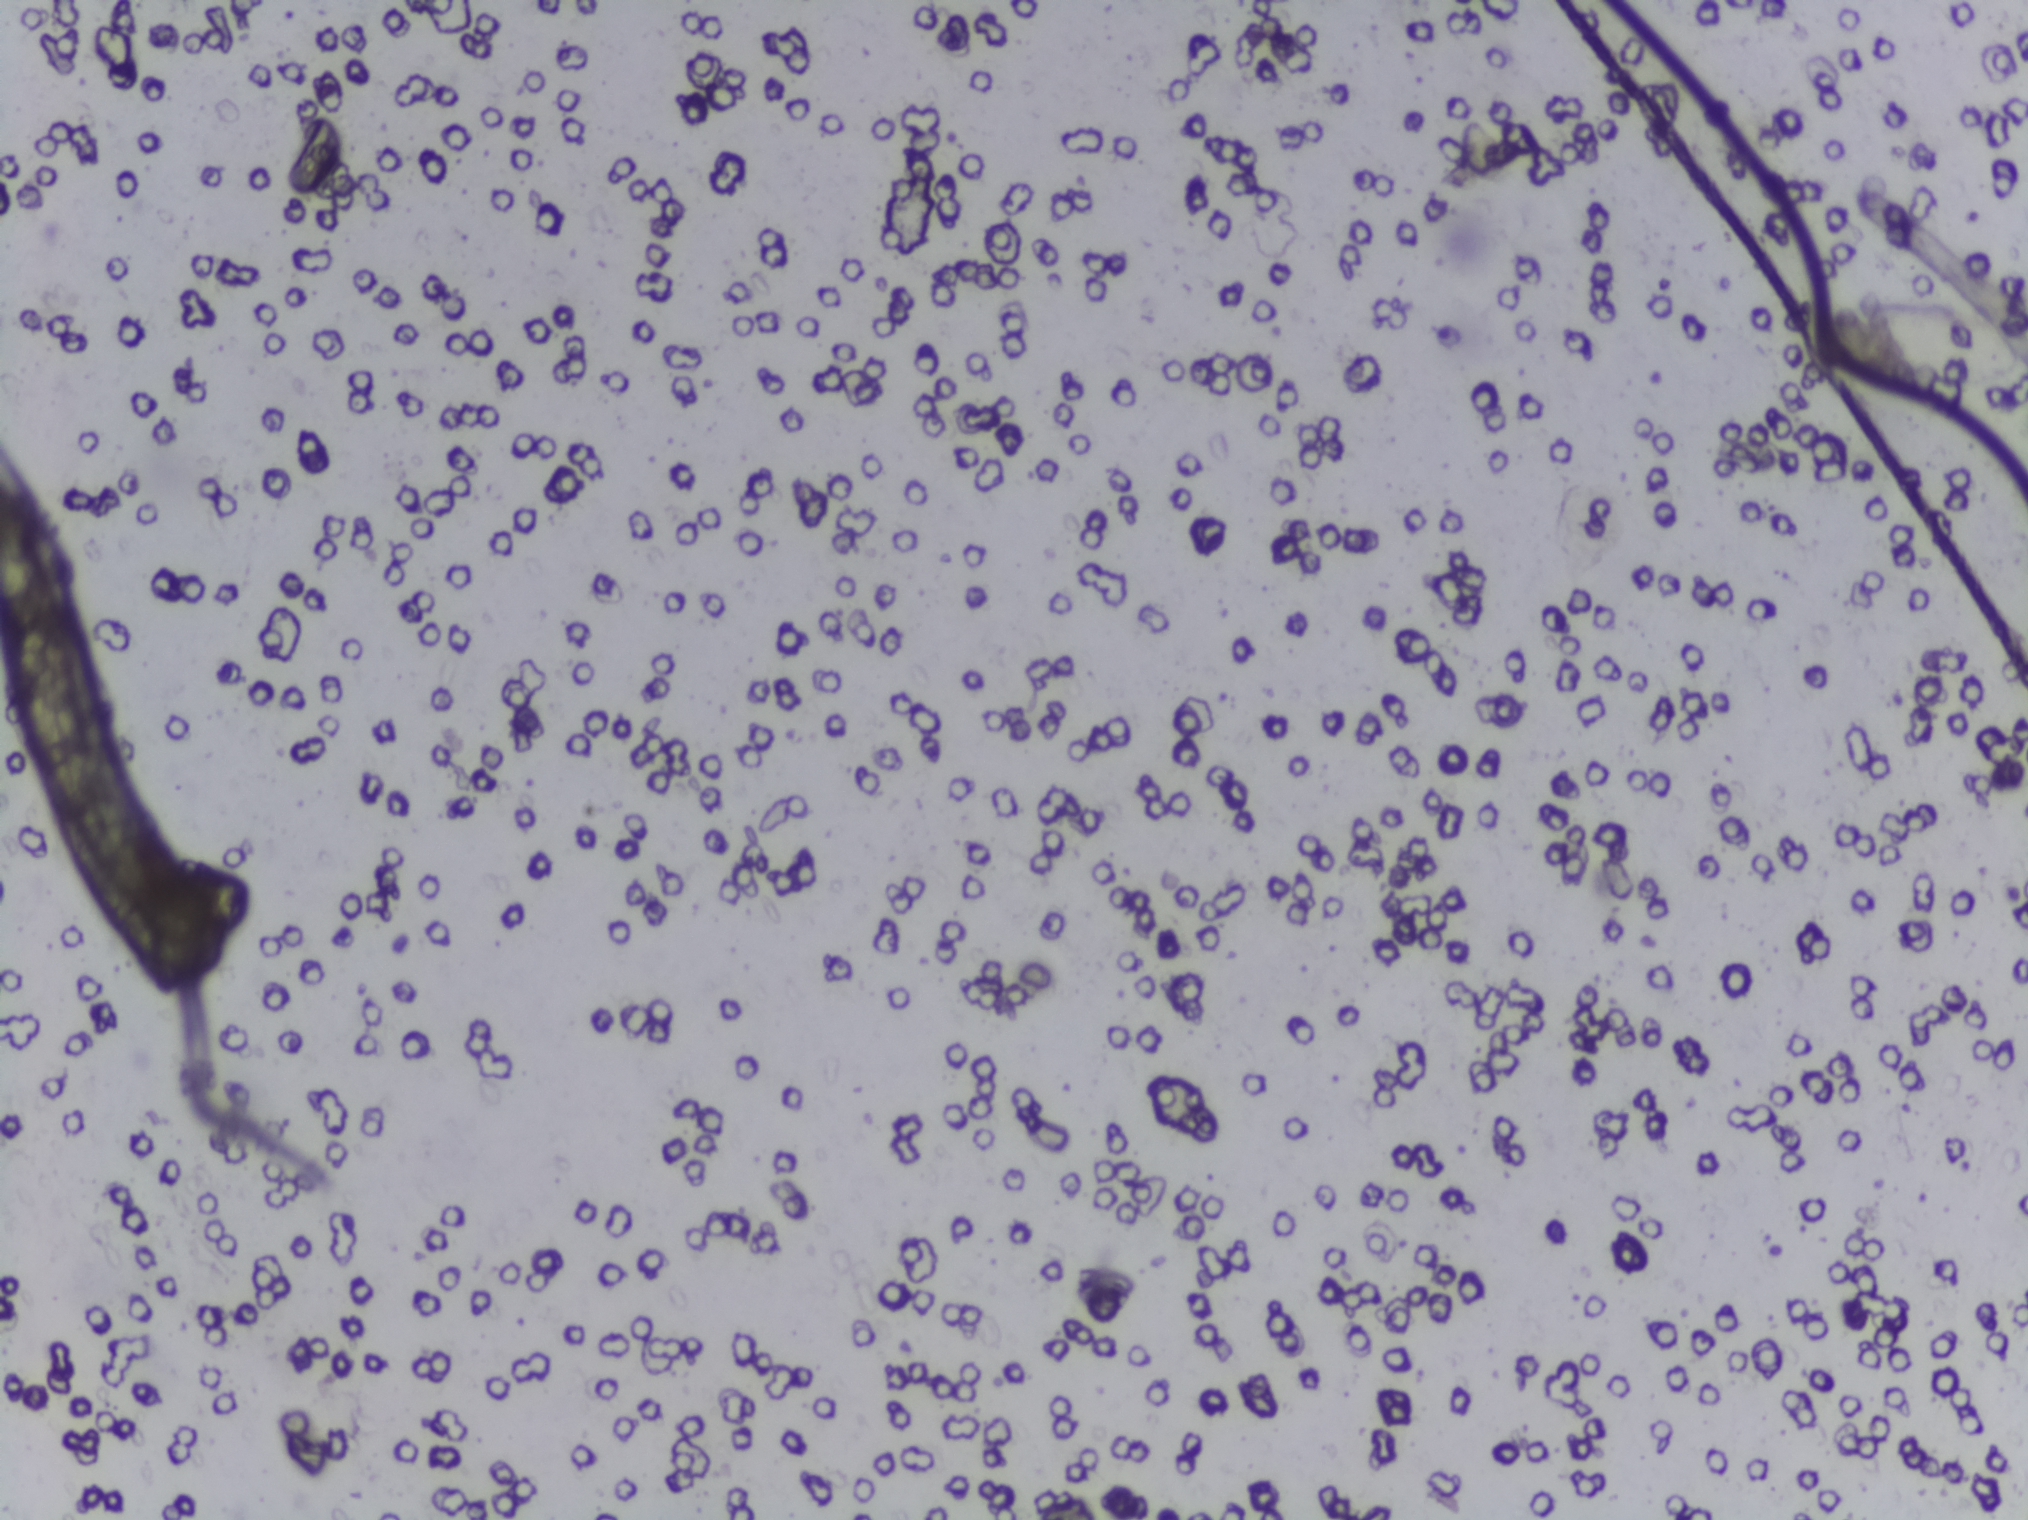
One field of view of a urine filter membrane, 4× objective, 2028 × 1520 pixels.
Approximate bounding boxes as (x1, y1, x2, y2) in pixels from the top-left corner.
Findings: one area outlined as Schistosoma eggs. Location: (1830, 300, 2020, 388). Eggs that touch can end up inside the same outlined area.